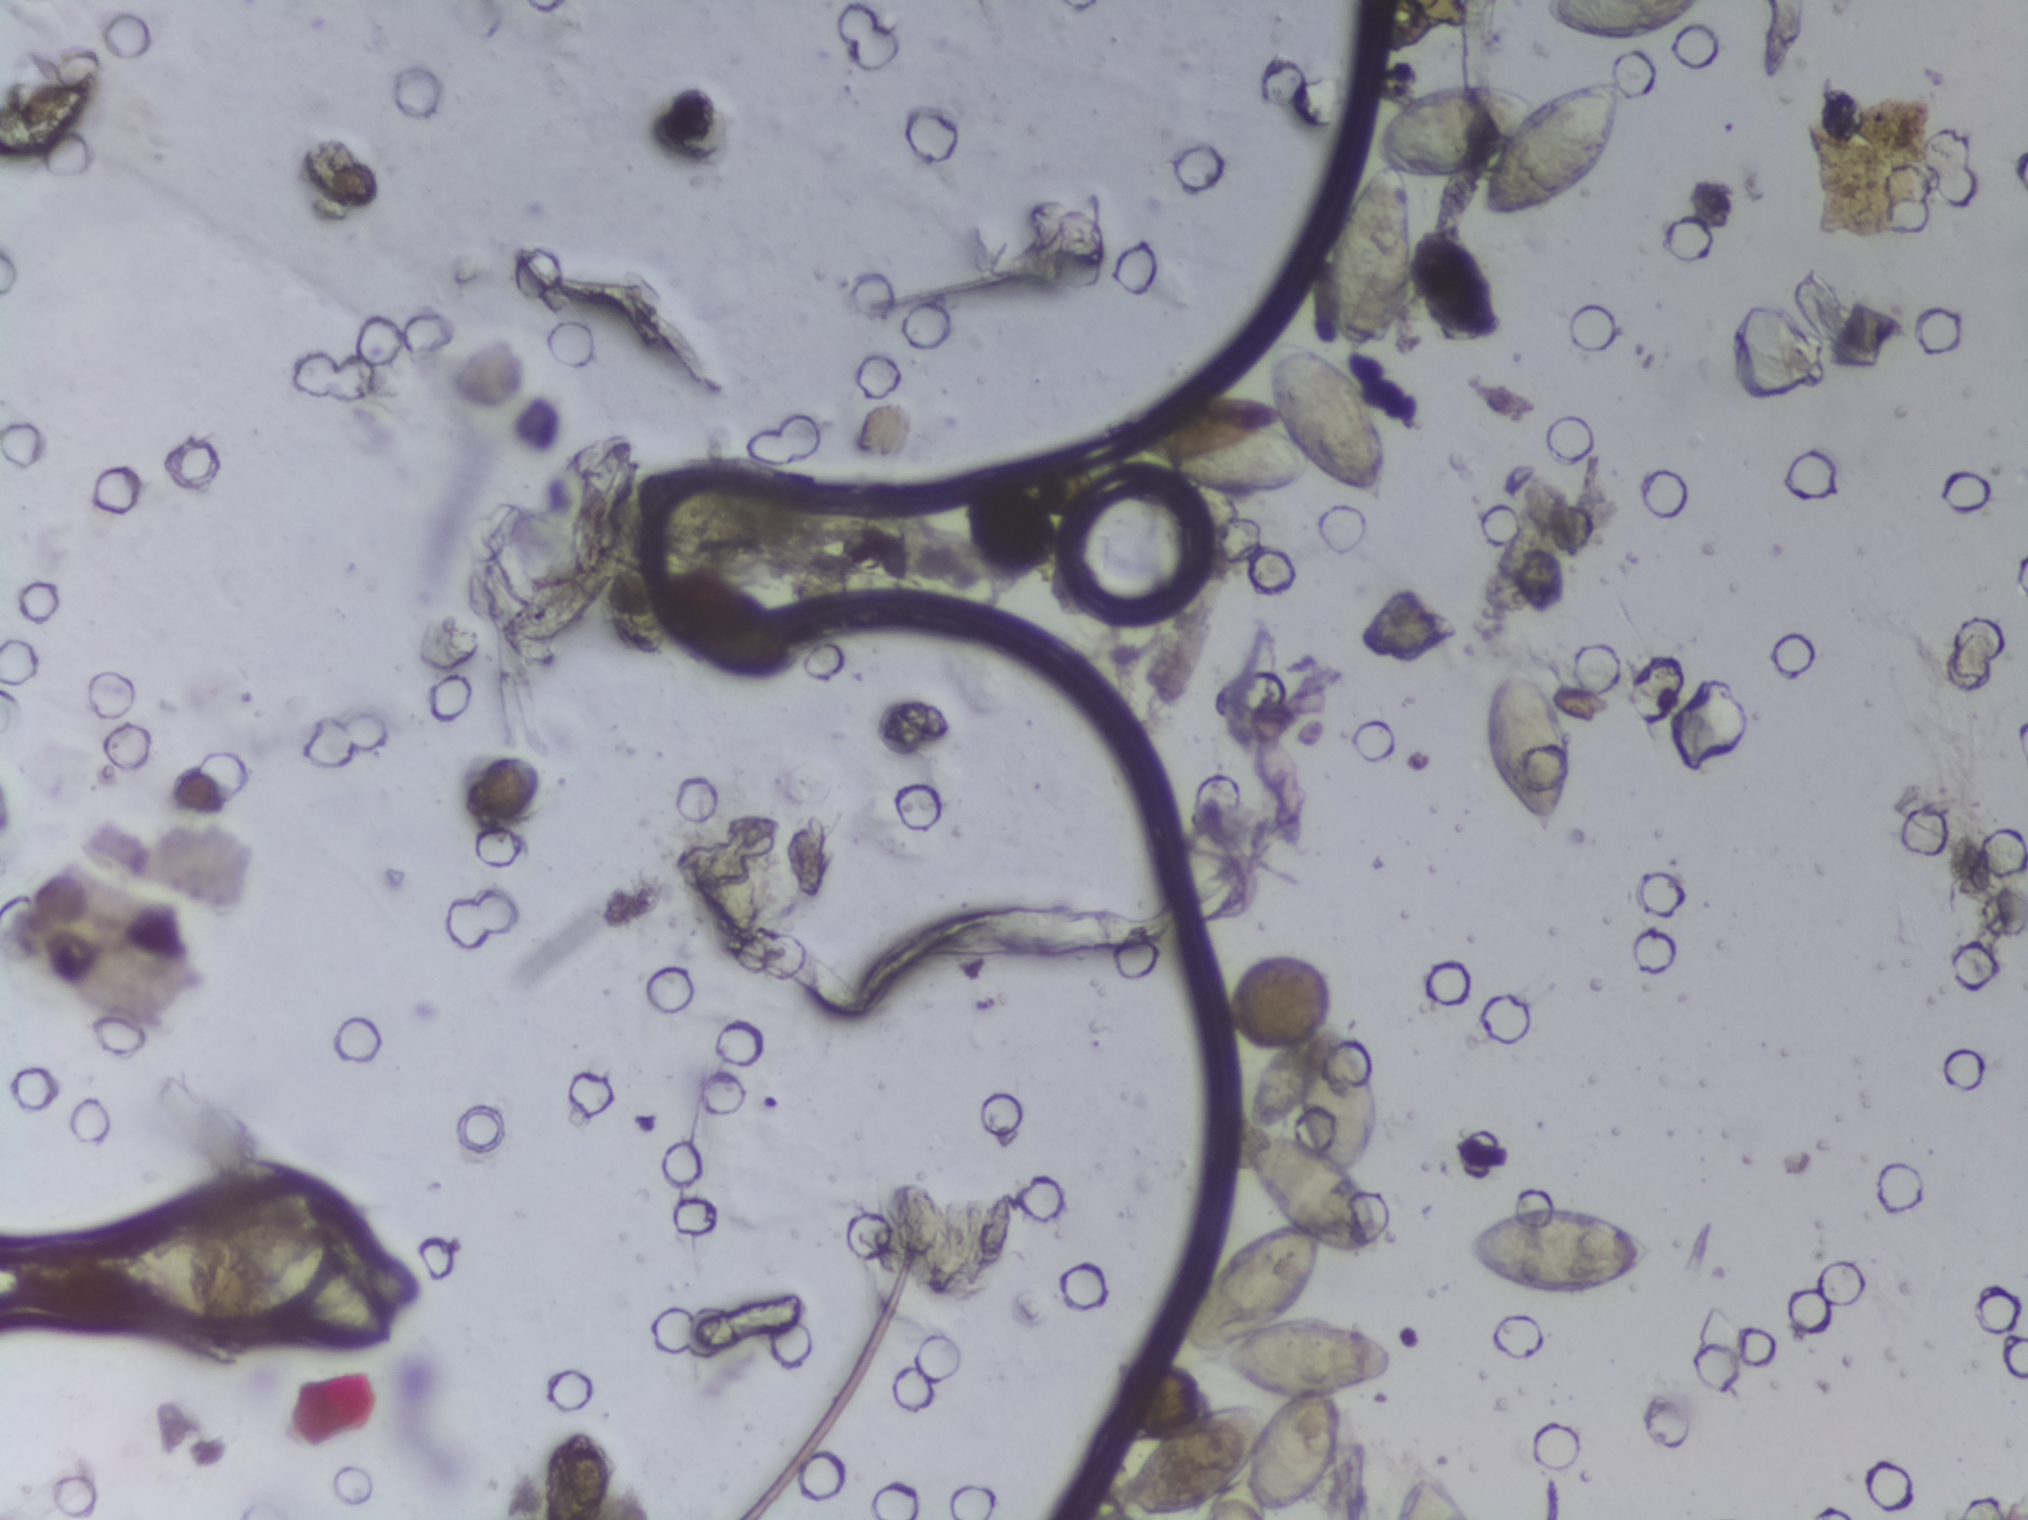
Photograph from an automated digital microscope: urine filter membrane, 4× objective. The image covers about 1.5 × 1.1 mm of the membrane.
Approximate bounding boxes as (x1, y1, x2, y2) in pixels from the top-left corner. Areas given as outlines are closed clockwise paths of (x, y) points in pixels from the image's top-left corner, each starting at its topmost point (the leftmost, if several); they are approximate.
Schistosoma egg areas, outlined: box (111, 1143, 394, 1350); box (543, 1431, 611, 1519) (reaching the bottom edge of the frame); box (607, 554, 798, 677); box (633, 473, 762, 553); box (837, 488, 910, 628); outline (1320, 1020), (1337, 1023), (1338, 1036), (1361, 1057), (1378, 1094), (1378, 1135), (1359, 1175), (1378, 1209), (1385, 1254), (1357, 1260), (1325, 1245), (1308, 1293), (1291, 1316), (1355, 1323), (1378, 1336), (1392, 1360), (1377, 1382), (1336, 1397), (1342, 1418), (1338, 1446), (1321, 1487), (1306, 1502), (1268, 1512), (1268, 1519), (1199, 1519), (1201, 1503), (1152, 1519), (1113, 1519), (1116, 1485), (1173, 1416), (1229, 1400), (1261, 1400), (1272, 1412), (1284, 1400), (1236, 1383), (1200, 1353), (1182, 1352), (1180, 1334), (1211, 1267), (1253, 1232), (1288, 1224), (1250, 1180), (1231, 1137), (1268, 1052), (1301, 1024) (a cluster of eggs; reaching the bottom edge of the frame); box (1116, 342, 1386, 505); box (1323, 79, 1623, 354); box (1392, 1456, 1476, 1519) (reaching the bottom edge of the frame); box (1465, 1206, 1655, 1297); box (1483, 661, 1570, 835); box (1542, 0, 1706, 41) (reaching the top edge of the frame). The marked pixels themselves, not the boxes and the outline around them, cover about 7.7% of the image. Eggs that touch can end up inside the same outlined area.